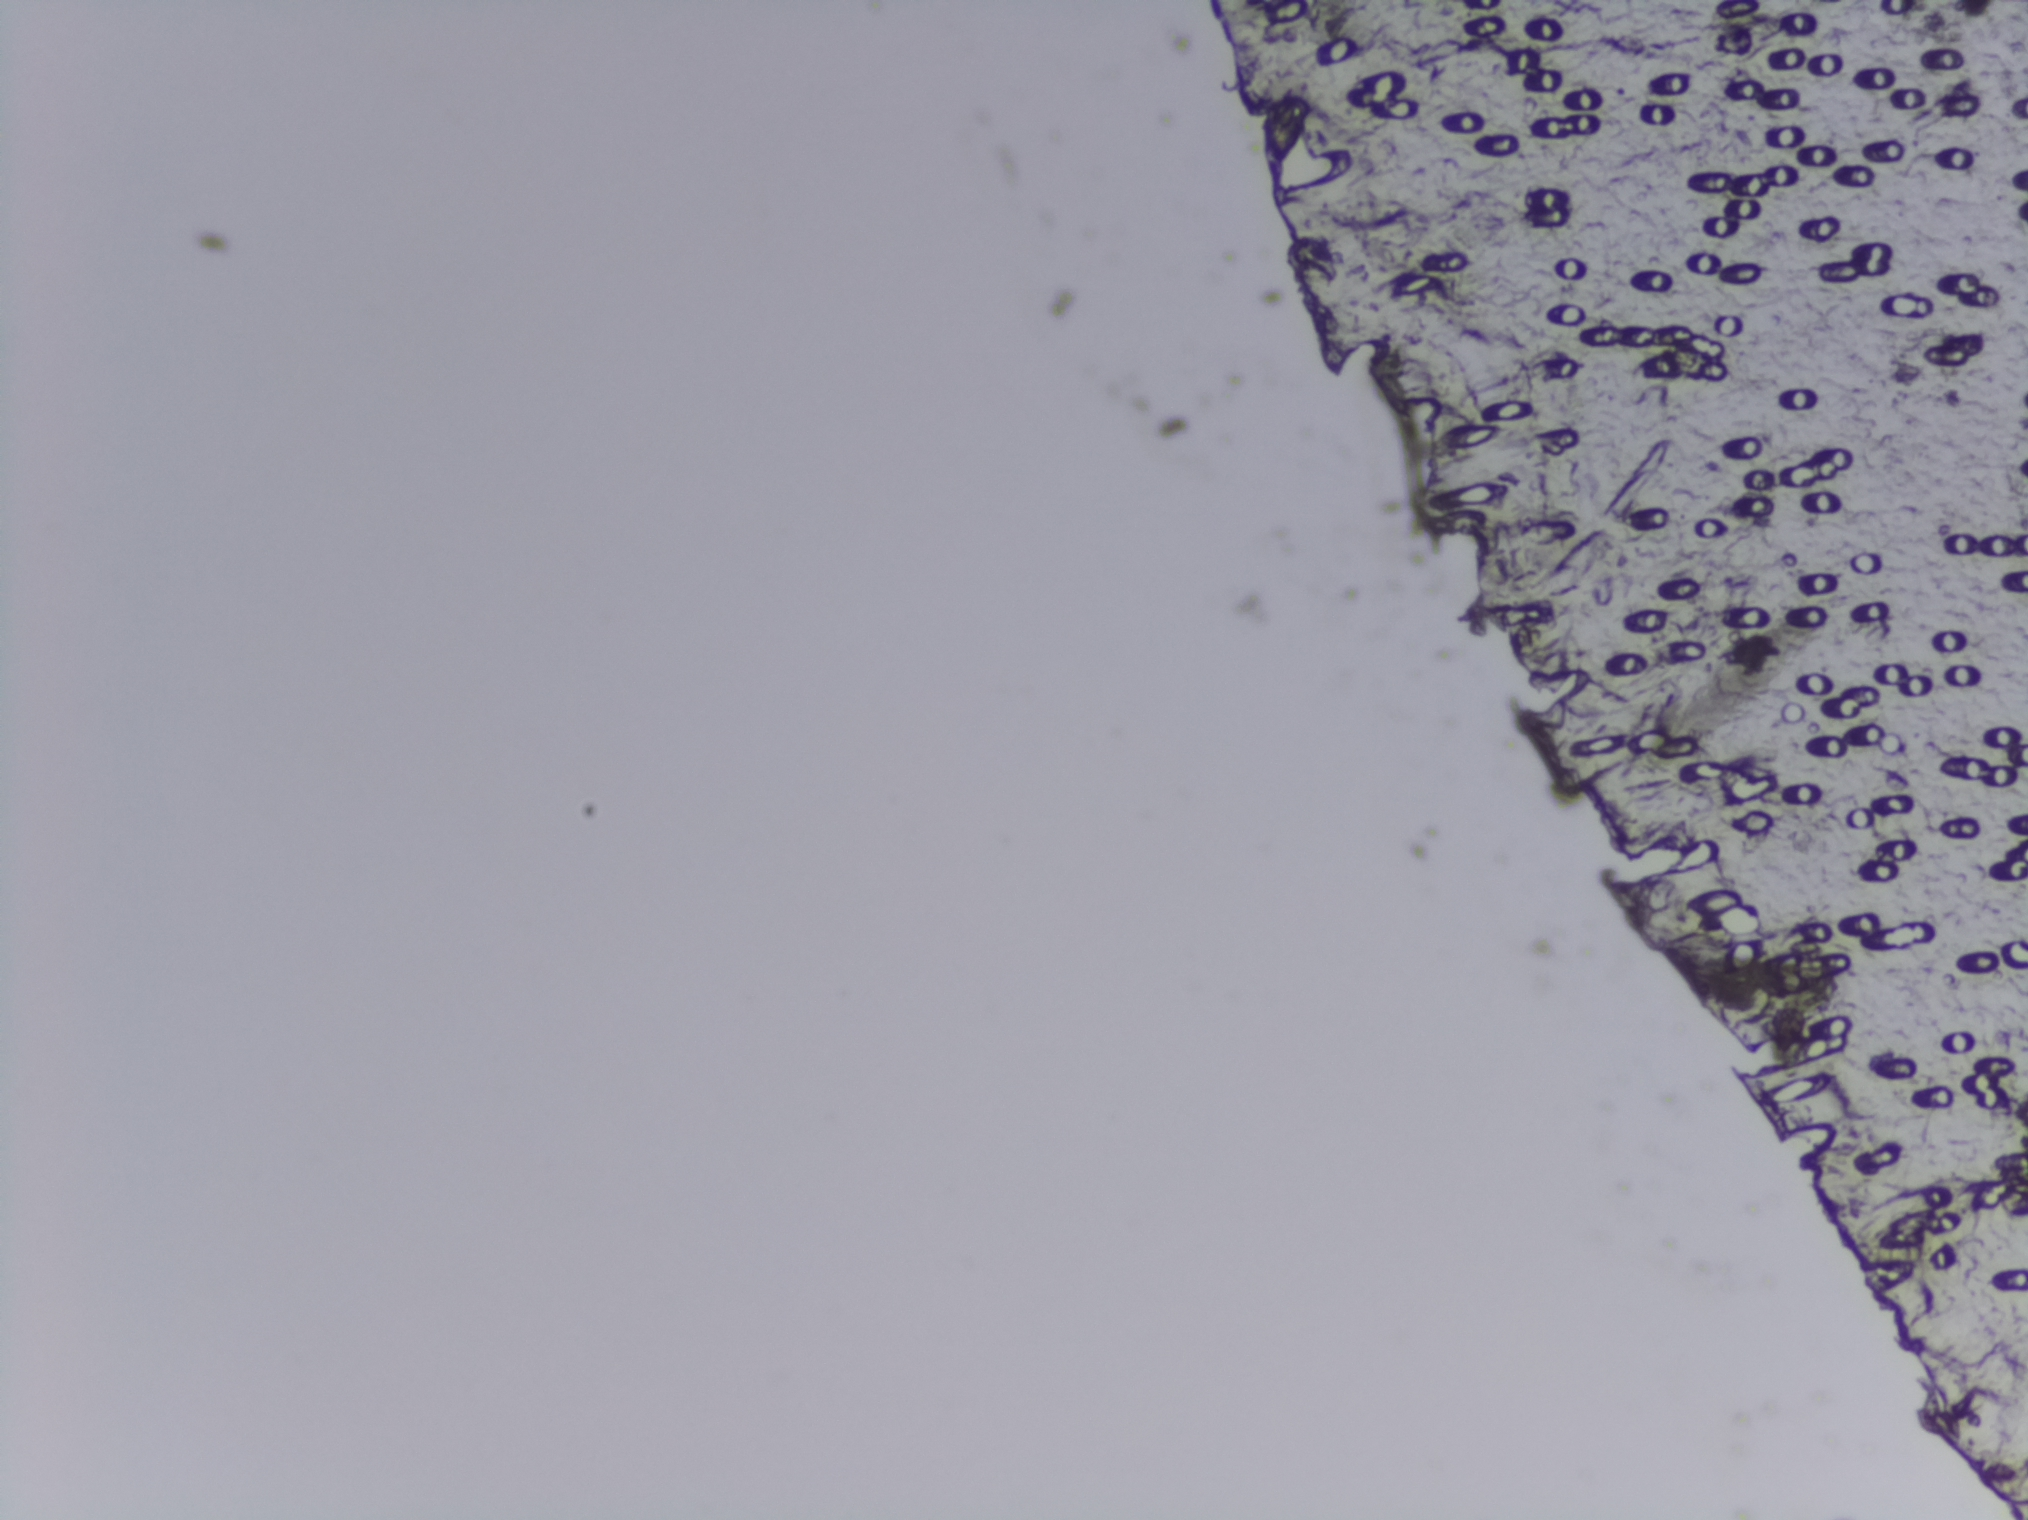
Urine filter membrane photographed through a 4× microscope objective.
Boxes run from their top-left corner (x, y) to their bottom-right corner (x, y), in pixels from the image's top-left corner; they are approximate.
The expert annotation marks no Schistosoma egg in this field of view.